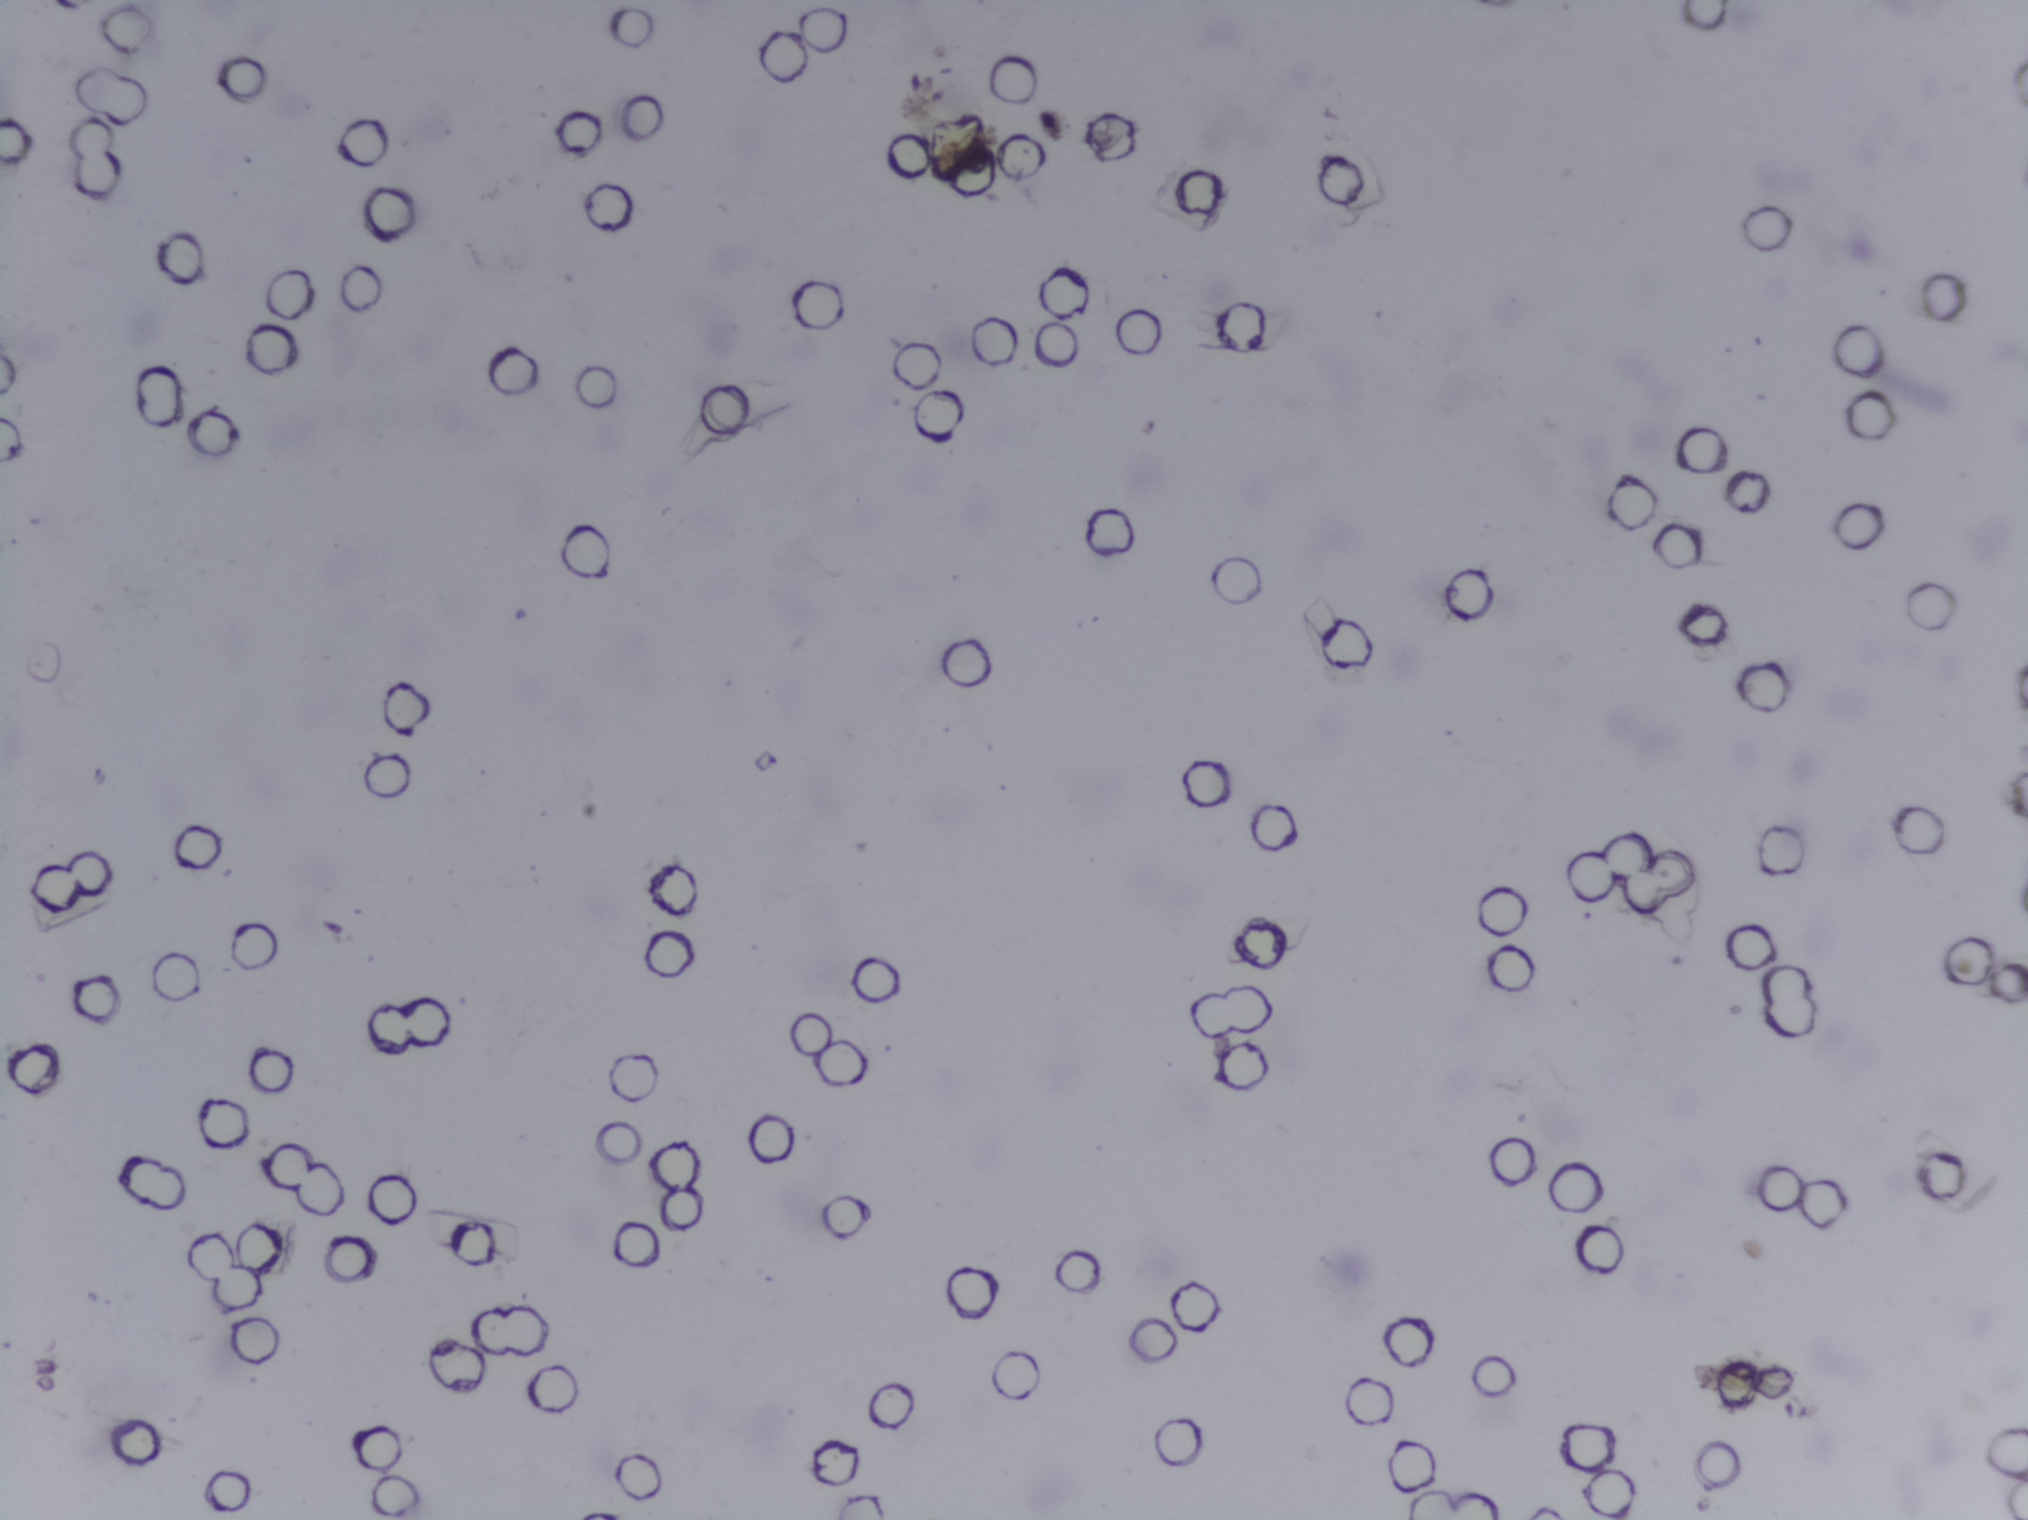
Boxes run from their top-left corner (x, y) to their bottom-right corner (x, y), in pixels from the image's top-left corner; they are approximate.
Schistosoma eggs: none outlined.
Urine filtration membrane under a 4× objective, photographed by an automated digital microscope. The field of view is about 1.5 mm × 1.1 mm.